Photograph from an automated digital microscope: urine filter membrane, 4× objective.
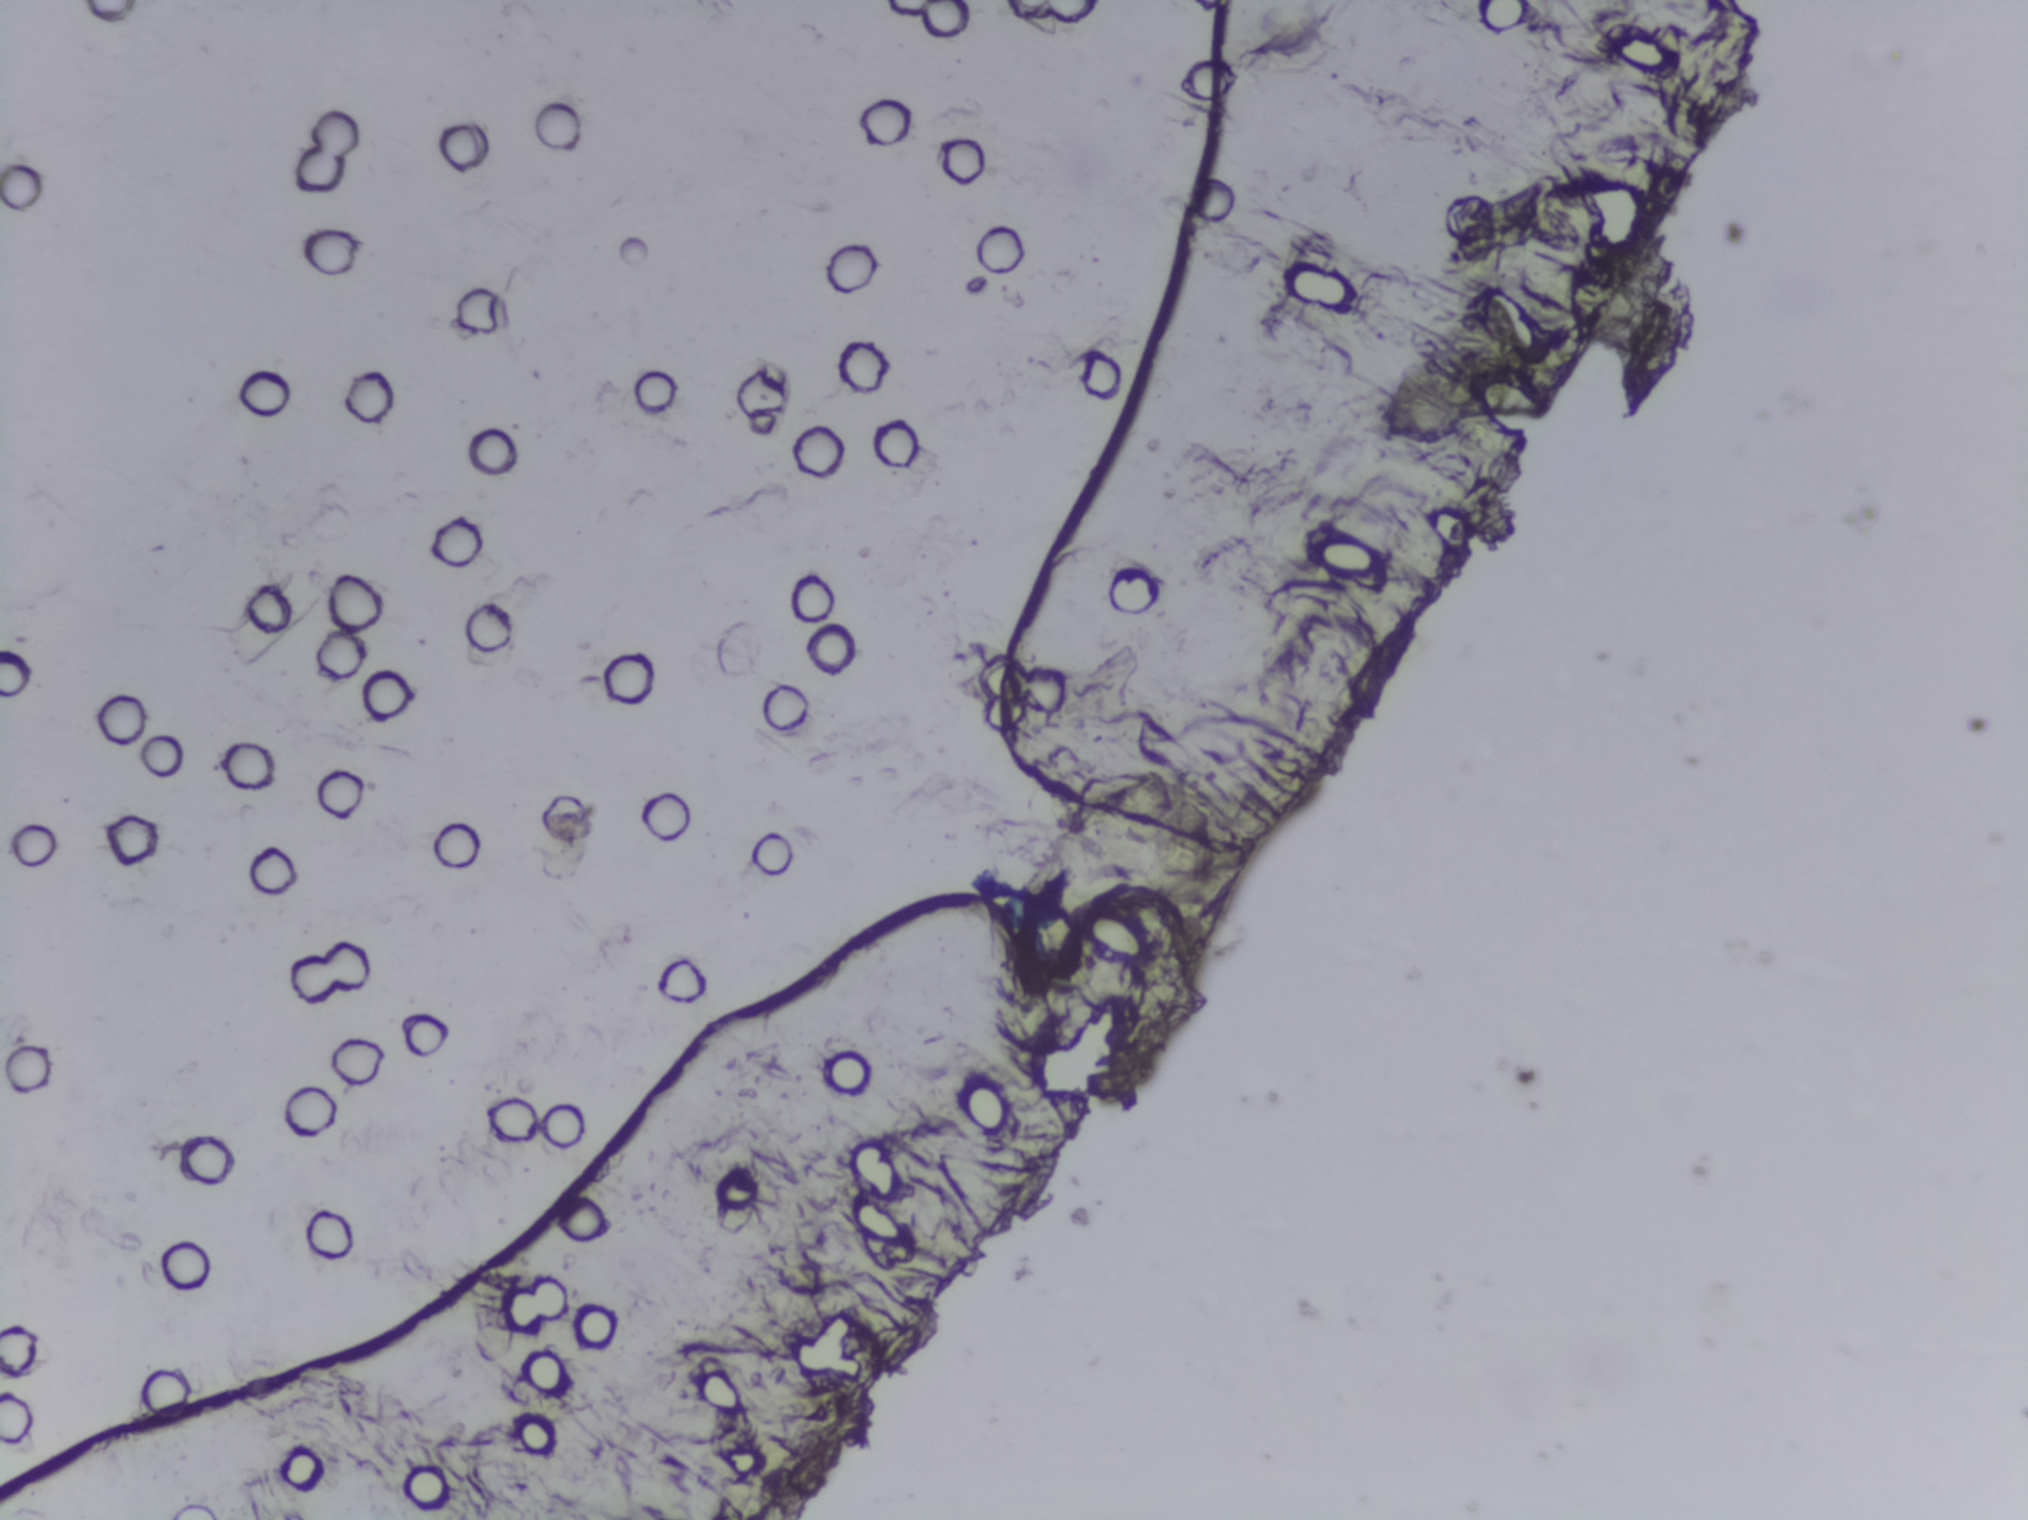
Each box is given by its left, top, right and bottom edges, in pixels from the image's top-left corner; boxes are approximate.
No Schistosoma egg is outlined in this image's expert annotation.